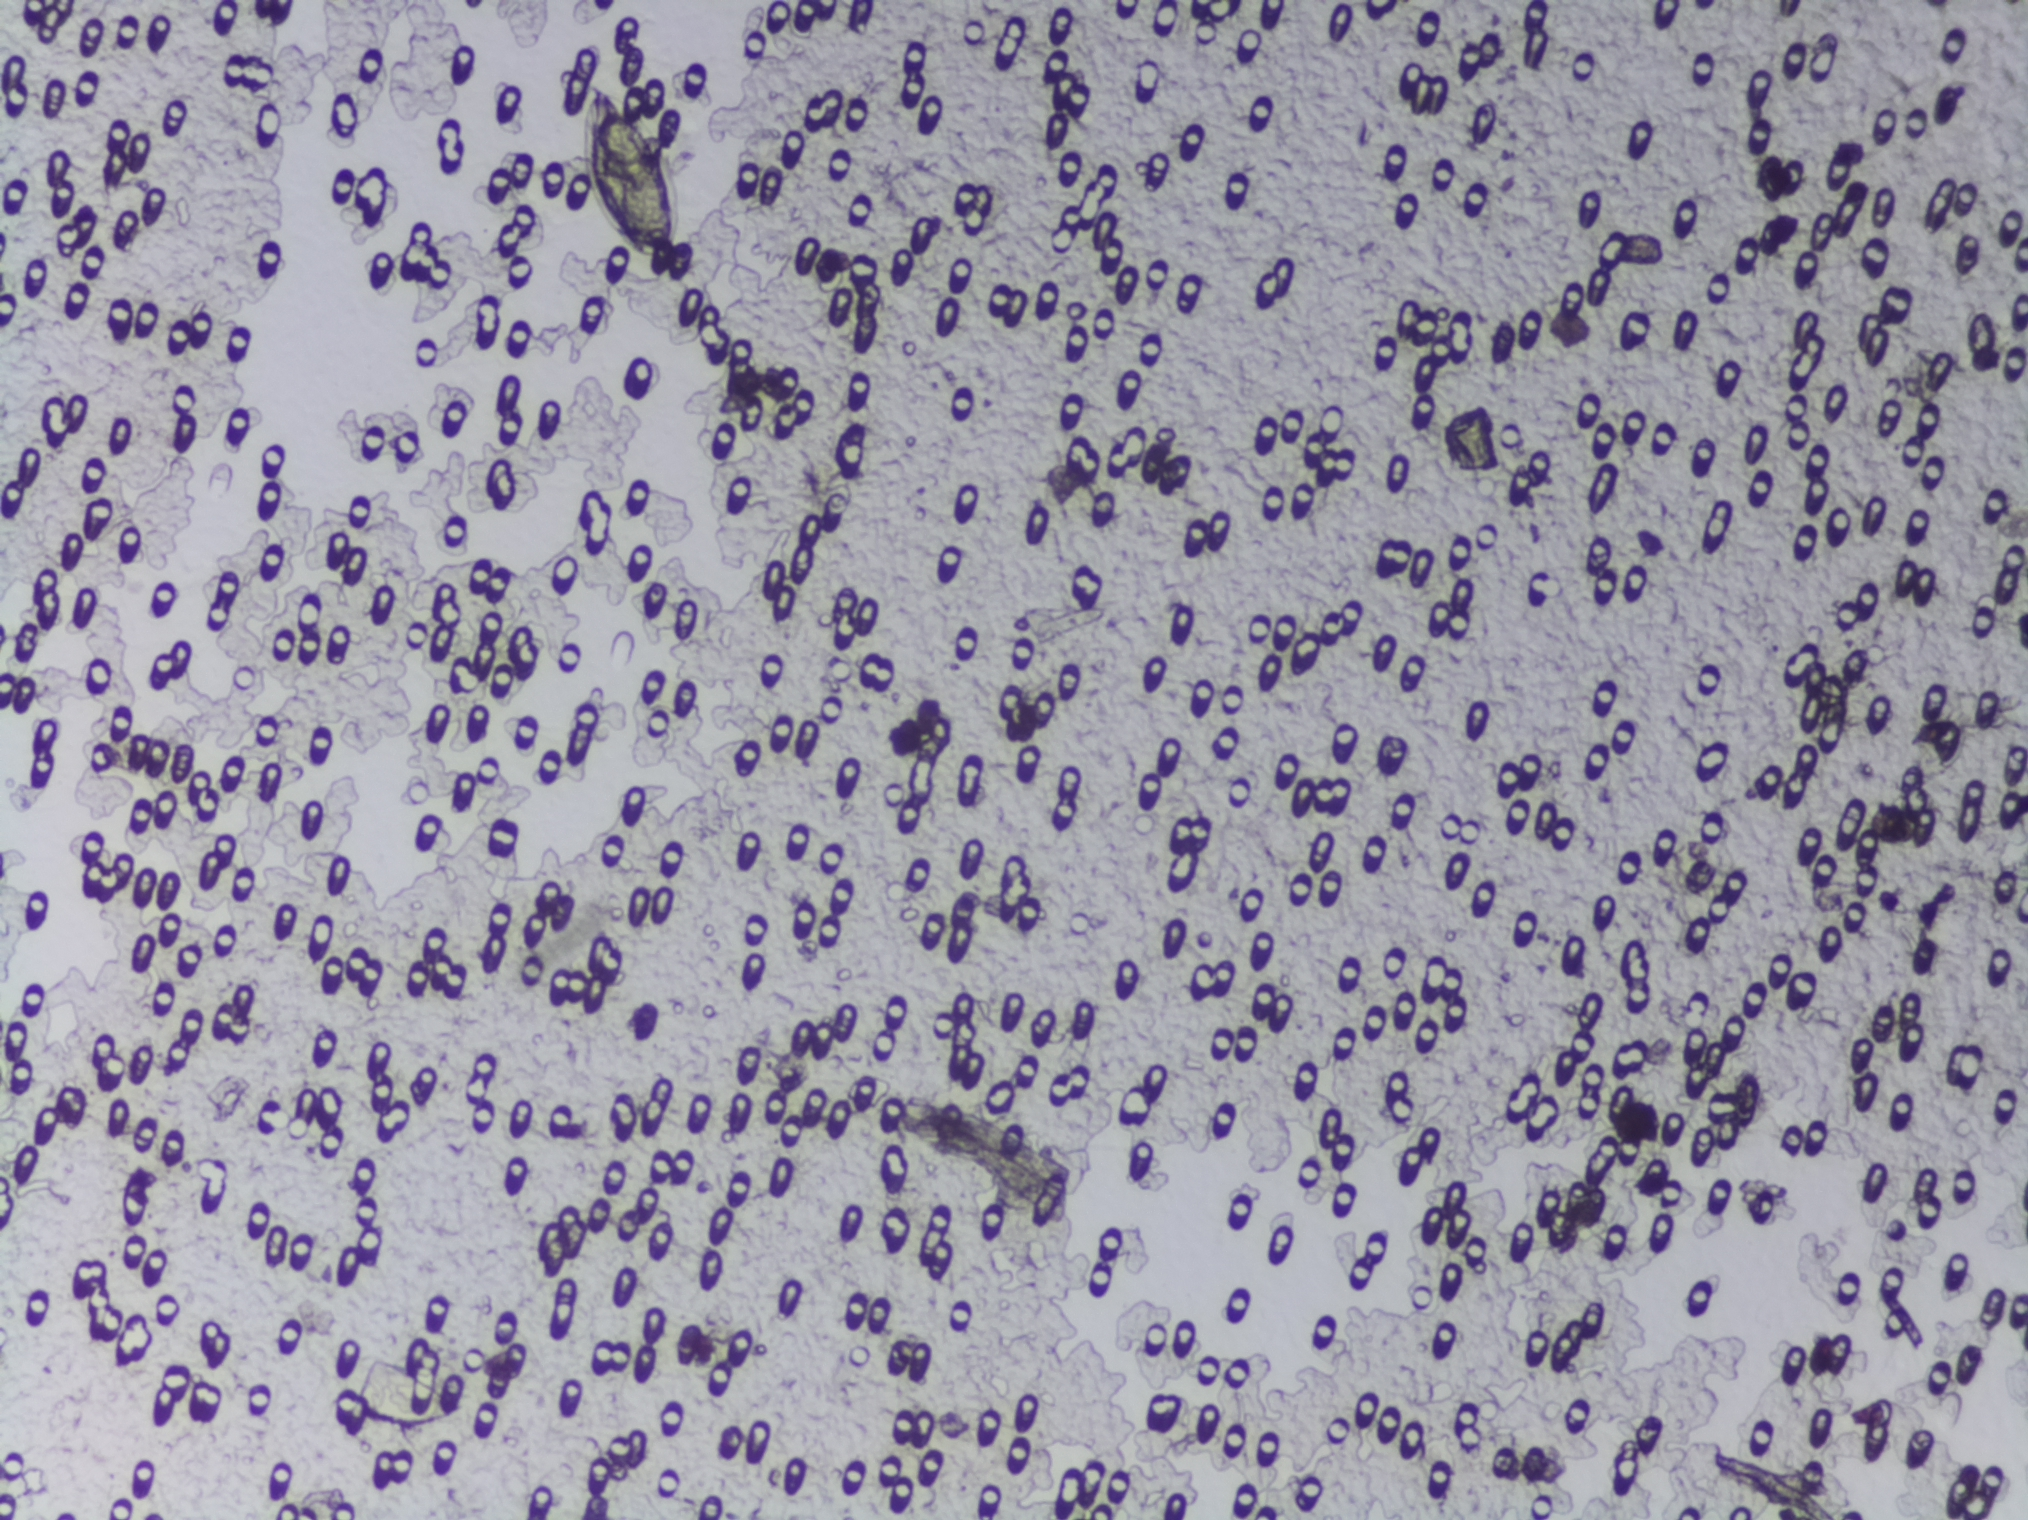
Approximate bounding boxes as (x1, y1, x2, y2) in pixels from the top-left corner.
Schistosoma egg areas, outlined: (581, 77, 682, 259). A single outlined area may contain several eggs. A marked egg may occasionally be S. mansoni rather than S. haematobium.
Photomicrograph of a urine filtration membrane, 4× objective. Field of view: about 1.5 mm wide and 1.1 mm high.